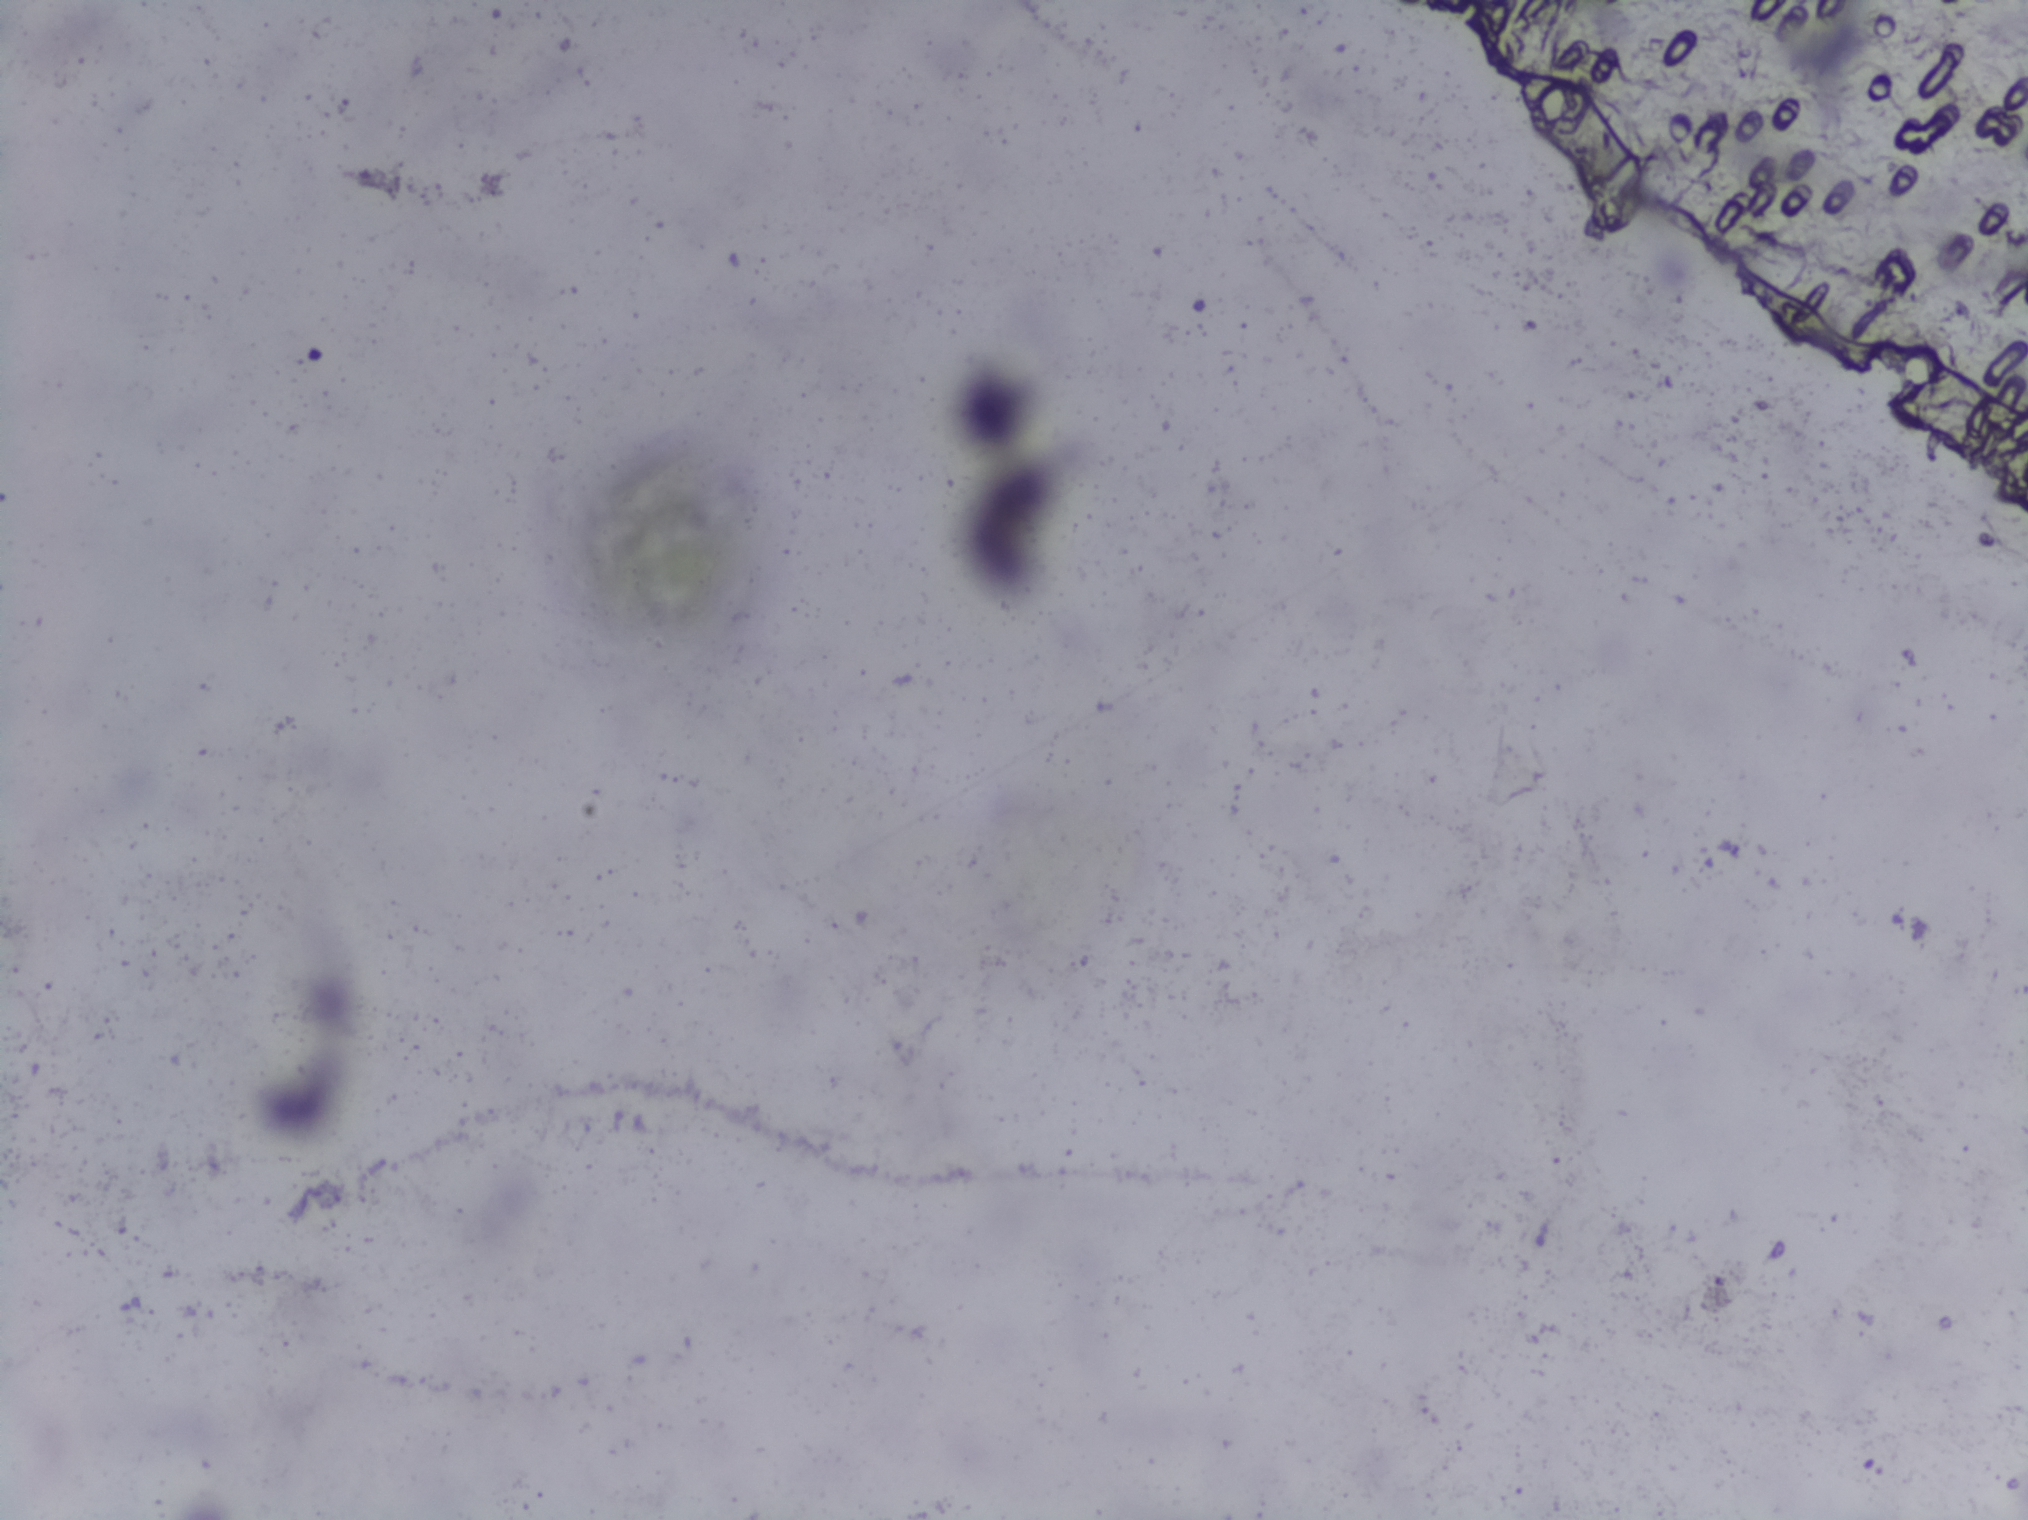
Urine filter membrane photographed through a 4× microscope objective.
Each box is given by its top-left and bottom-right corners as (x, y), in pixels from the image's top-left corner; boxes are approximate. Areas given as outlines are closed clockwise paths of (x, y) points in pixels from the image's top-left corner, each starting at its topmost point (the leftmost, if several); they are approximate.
The expert annotation marks no Schistosoma egg in this field of view.